Urine filter membrane photographed through a 4× microscope objective. The field of view is about 1.5 mm × 1.1 mm.
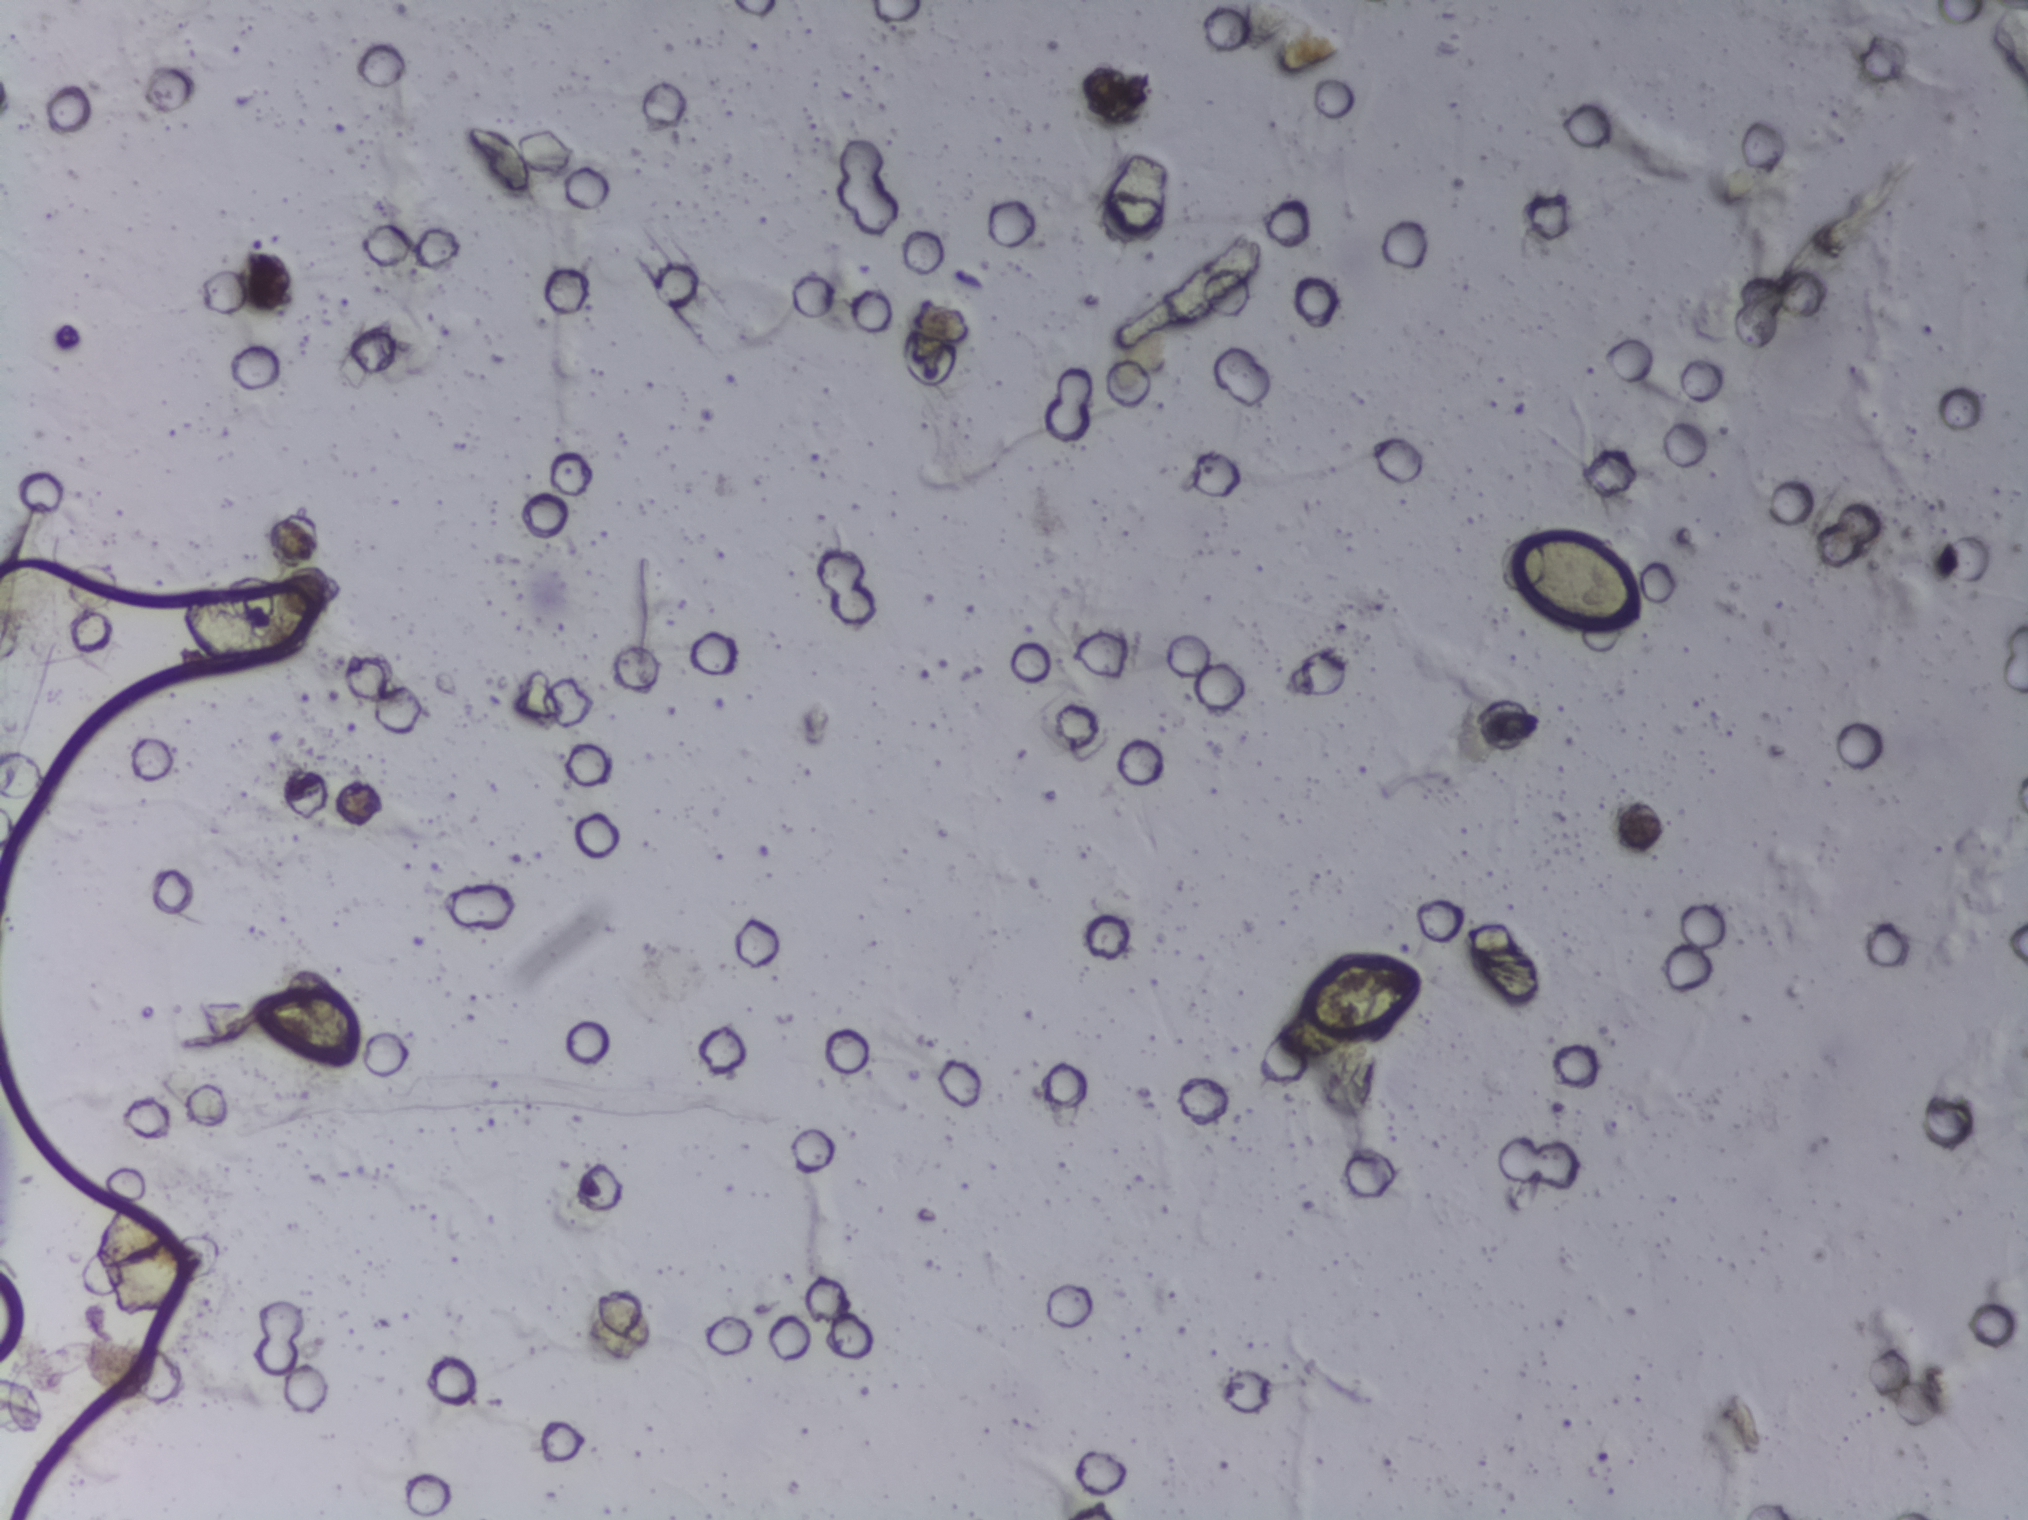
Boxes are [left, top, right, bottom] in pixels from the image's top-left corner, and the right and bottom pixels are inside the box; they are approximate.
{"schistosoma_egg_areas_xyxy_px": [[1504, 527, 1645, 637]]}
An outlined area can hold more than one egg. Any one outlined egg may, rarely, be S. mansoni rather than S. haematobium.